Urine filter membrane photographed through a 4× microscope objective.
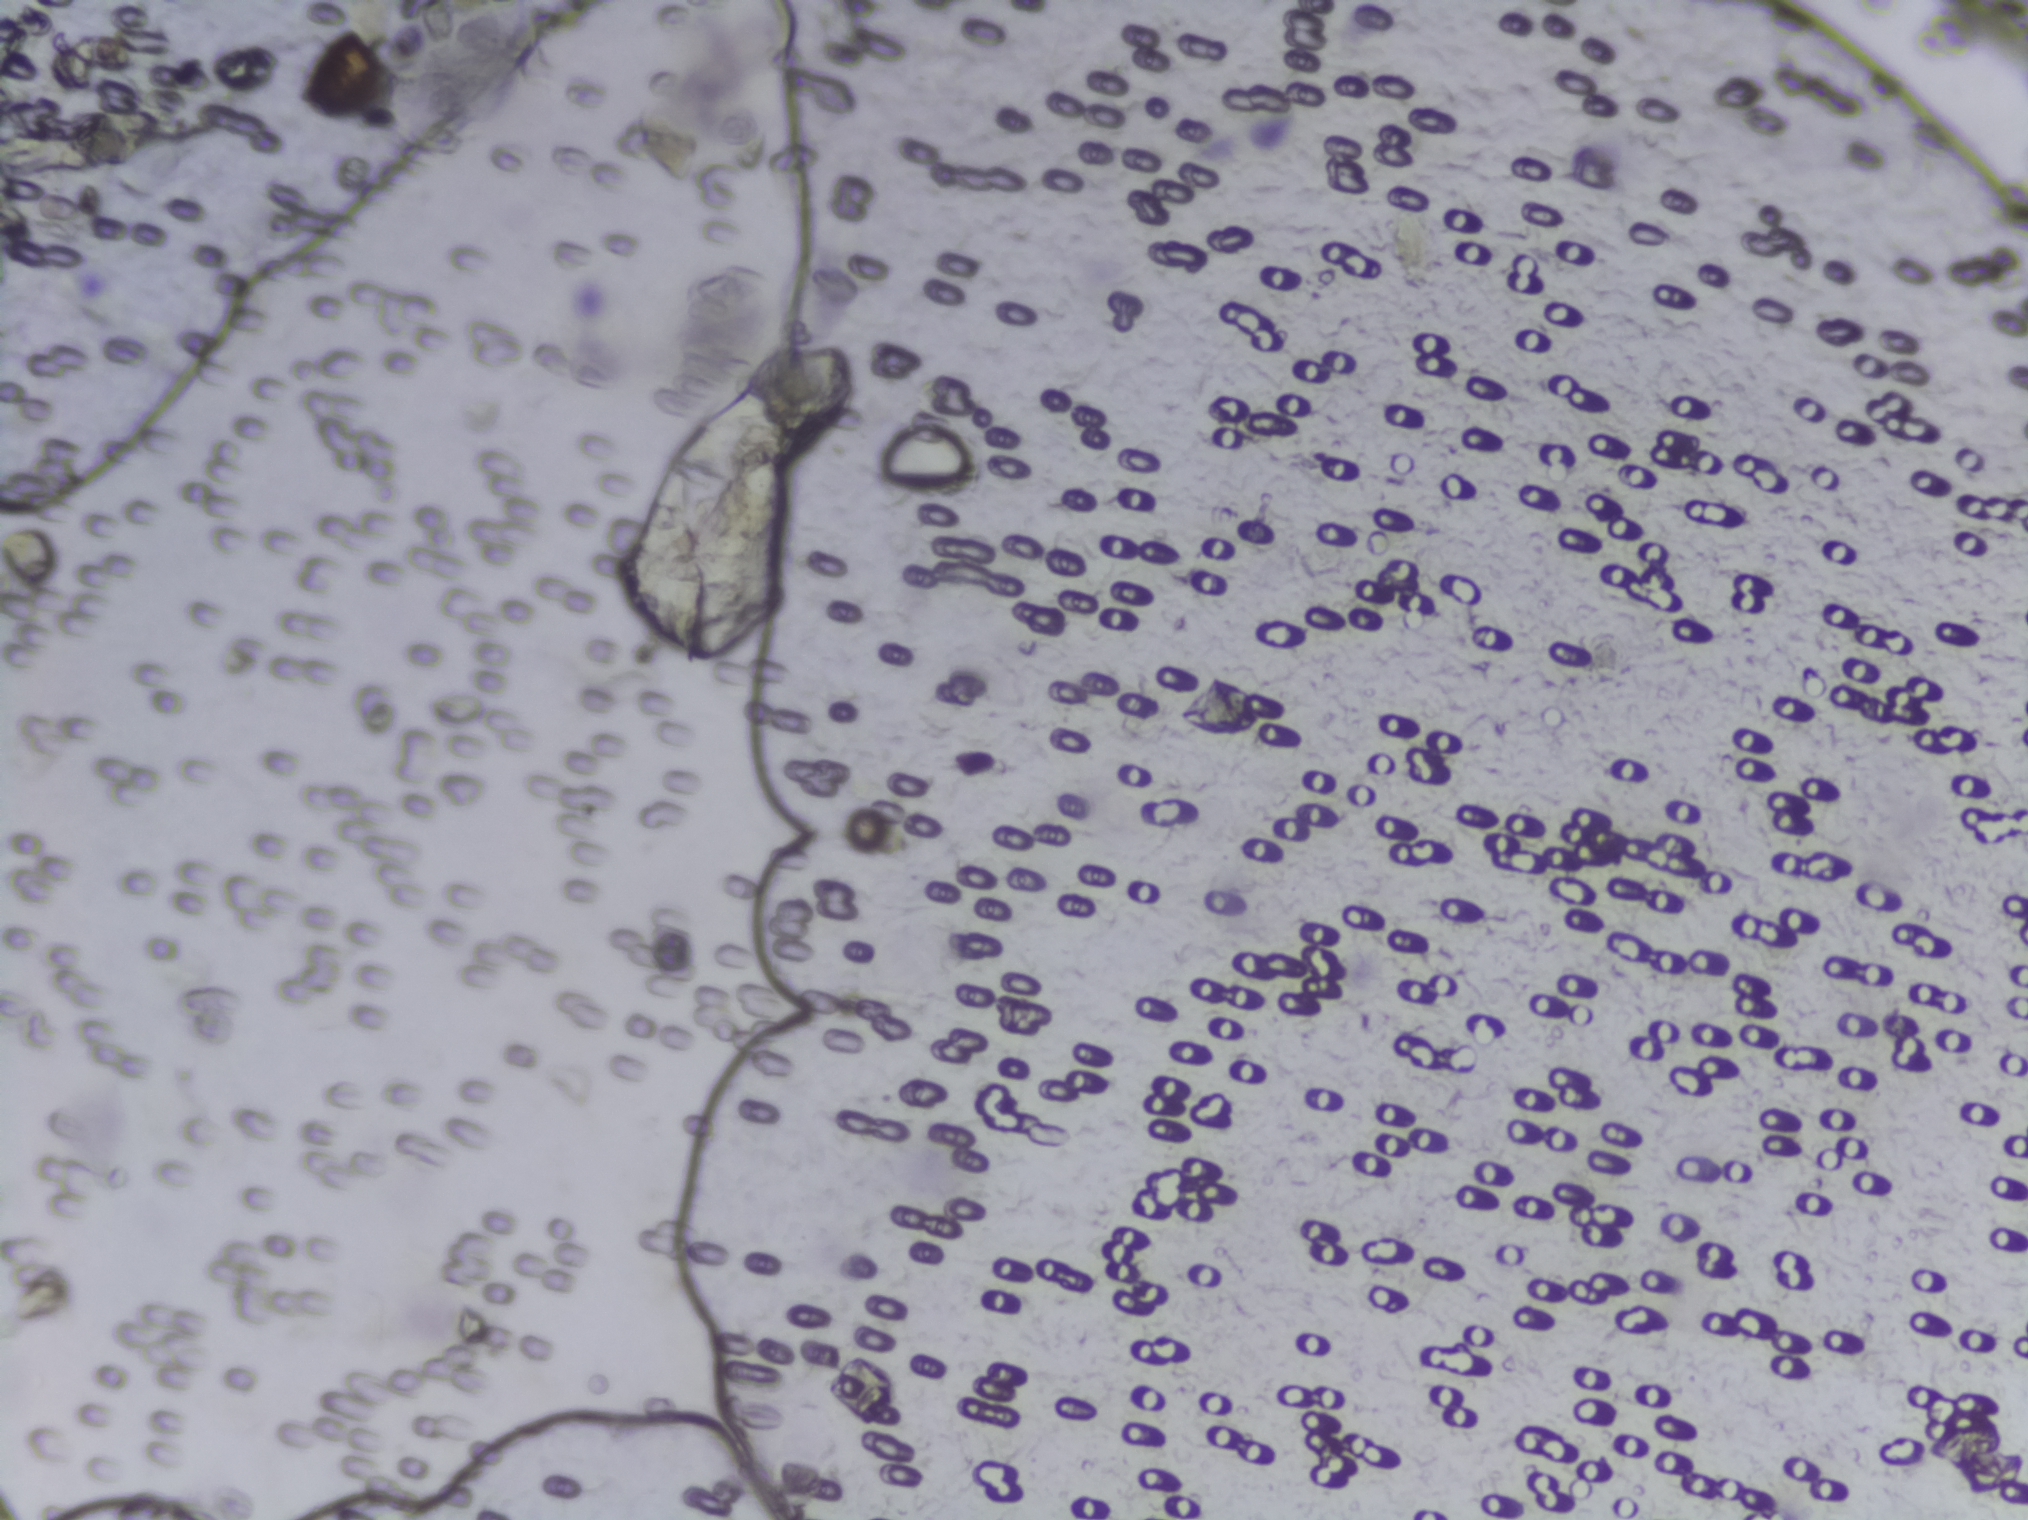
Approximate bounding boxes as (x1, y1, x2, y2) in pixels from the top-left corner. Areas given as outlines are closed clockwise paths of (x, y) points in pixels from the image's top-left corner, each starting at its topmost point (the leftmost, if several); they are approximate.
No Schistosoma egg is outlined in this image's expert annotation.